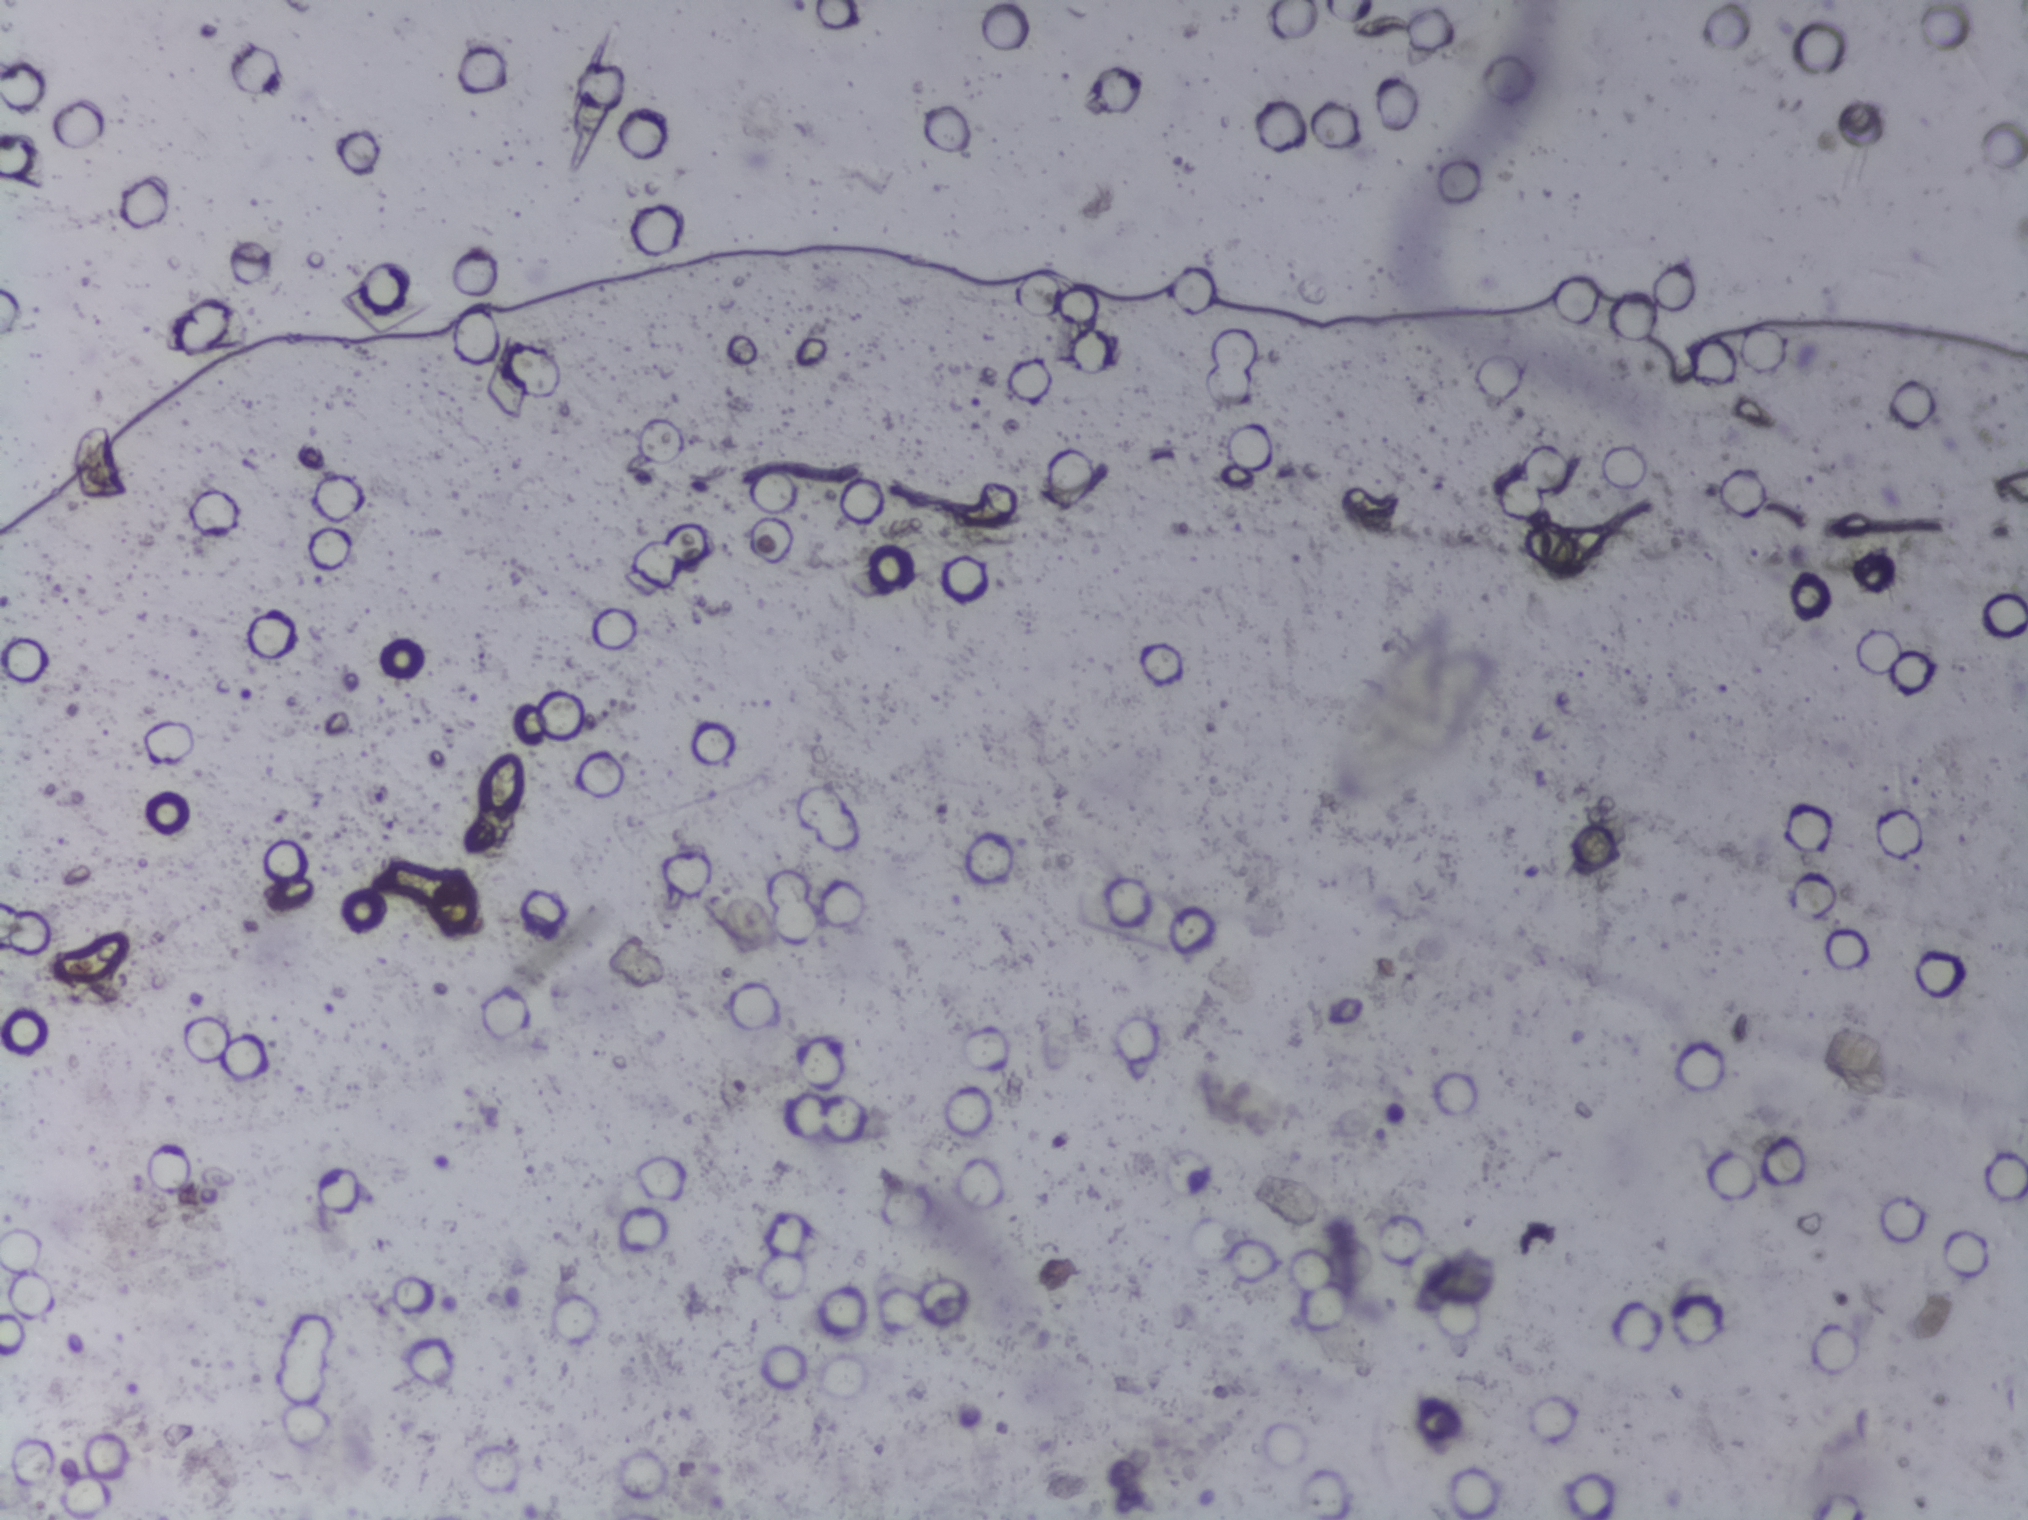
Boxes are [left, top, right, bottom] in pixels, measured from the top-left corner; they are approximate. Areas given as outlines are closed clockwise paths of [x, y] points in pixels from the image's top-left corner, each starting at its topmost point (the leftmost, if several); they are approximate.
No Schistosoma egg is outlined in this image's expert annotation.
One field of view of a urine filter membrane, 4× objective, 2028 × 1520 pixels.